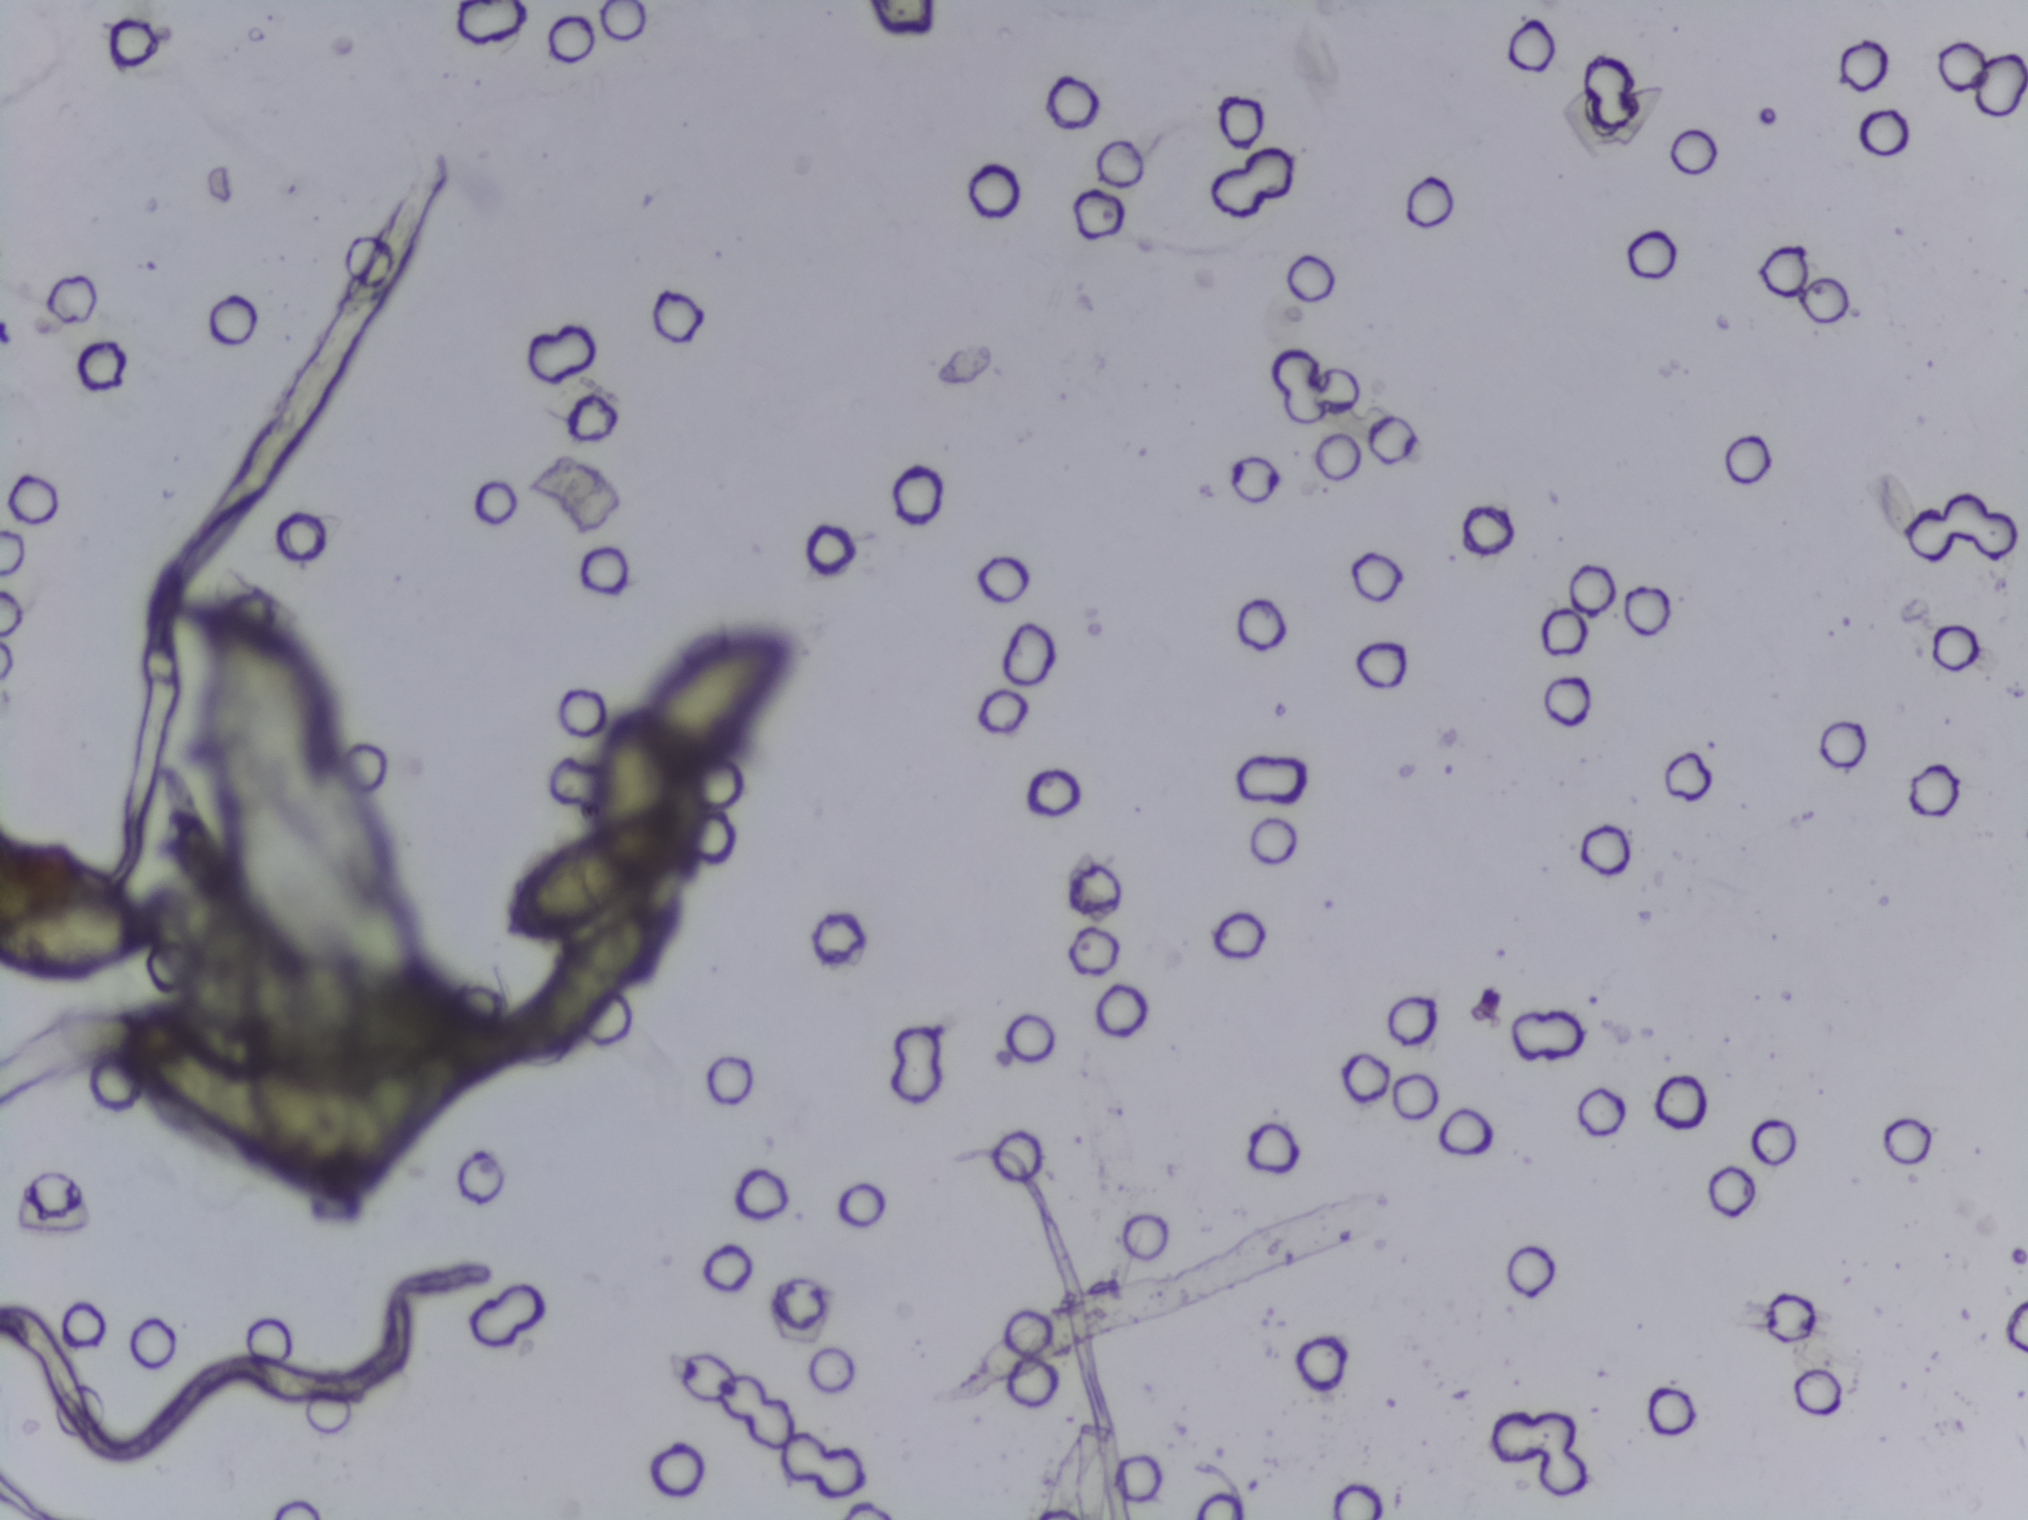
Photomicrograph of a urine filtration membrane, 4× objective. Field of view: about 1.5 mm wide and 1.1 mm high.
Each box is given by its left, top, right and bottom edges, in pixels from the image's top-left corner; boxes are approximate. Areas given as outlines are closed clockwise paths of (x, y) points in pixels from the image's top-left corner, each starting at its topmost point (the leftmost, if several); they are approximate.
The expert annotation outlines Schistosoma eggs in two areas, left to right: box (left=0, top=888, right=159, bottom=983) (reaching the left edge of the frame) and outline (741, 631), (790, 634), (792, 656), (746, 728), (700, 771), (707, 811), (700, 877), (679, 885), (667, 861), (618, 905), (664, 901), (667, 919), (652, 958), (630, 998), (588, 1045), (541, 1048), (531, 1035), (531, 998), (541, 969), (564, 942), (507, 945), (495, 921), (499, 898), (555, 850), (595, 834), (593, 761), (616, 718), (629, 706), (657, 701), (668, 673), (696, 648) (a cluster of eggs). Marked pixels, not the box and the outline around them: about 2.0% of the image. A single outlined area may contain several eggs.